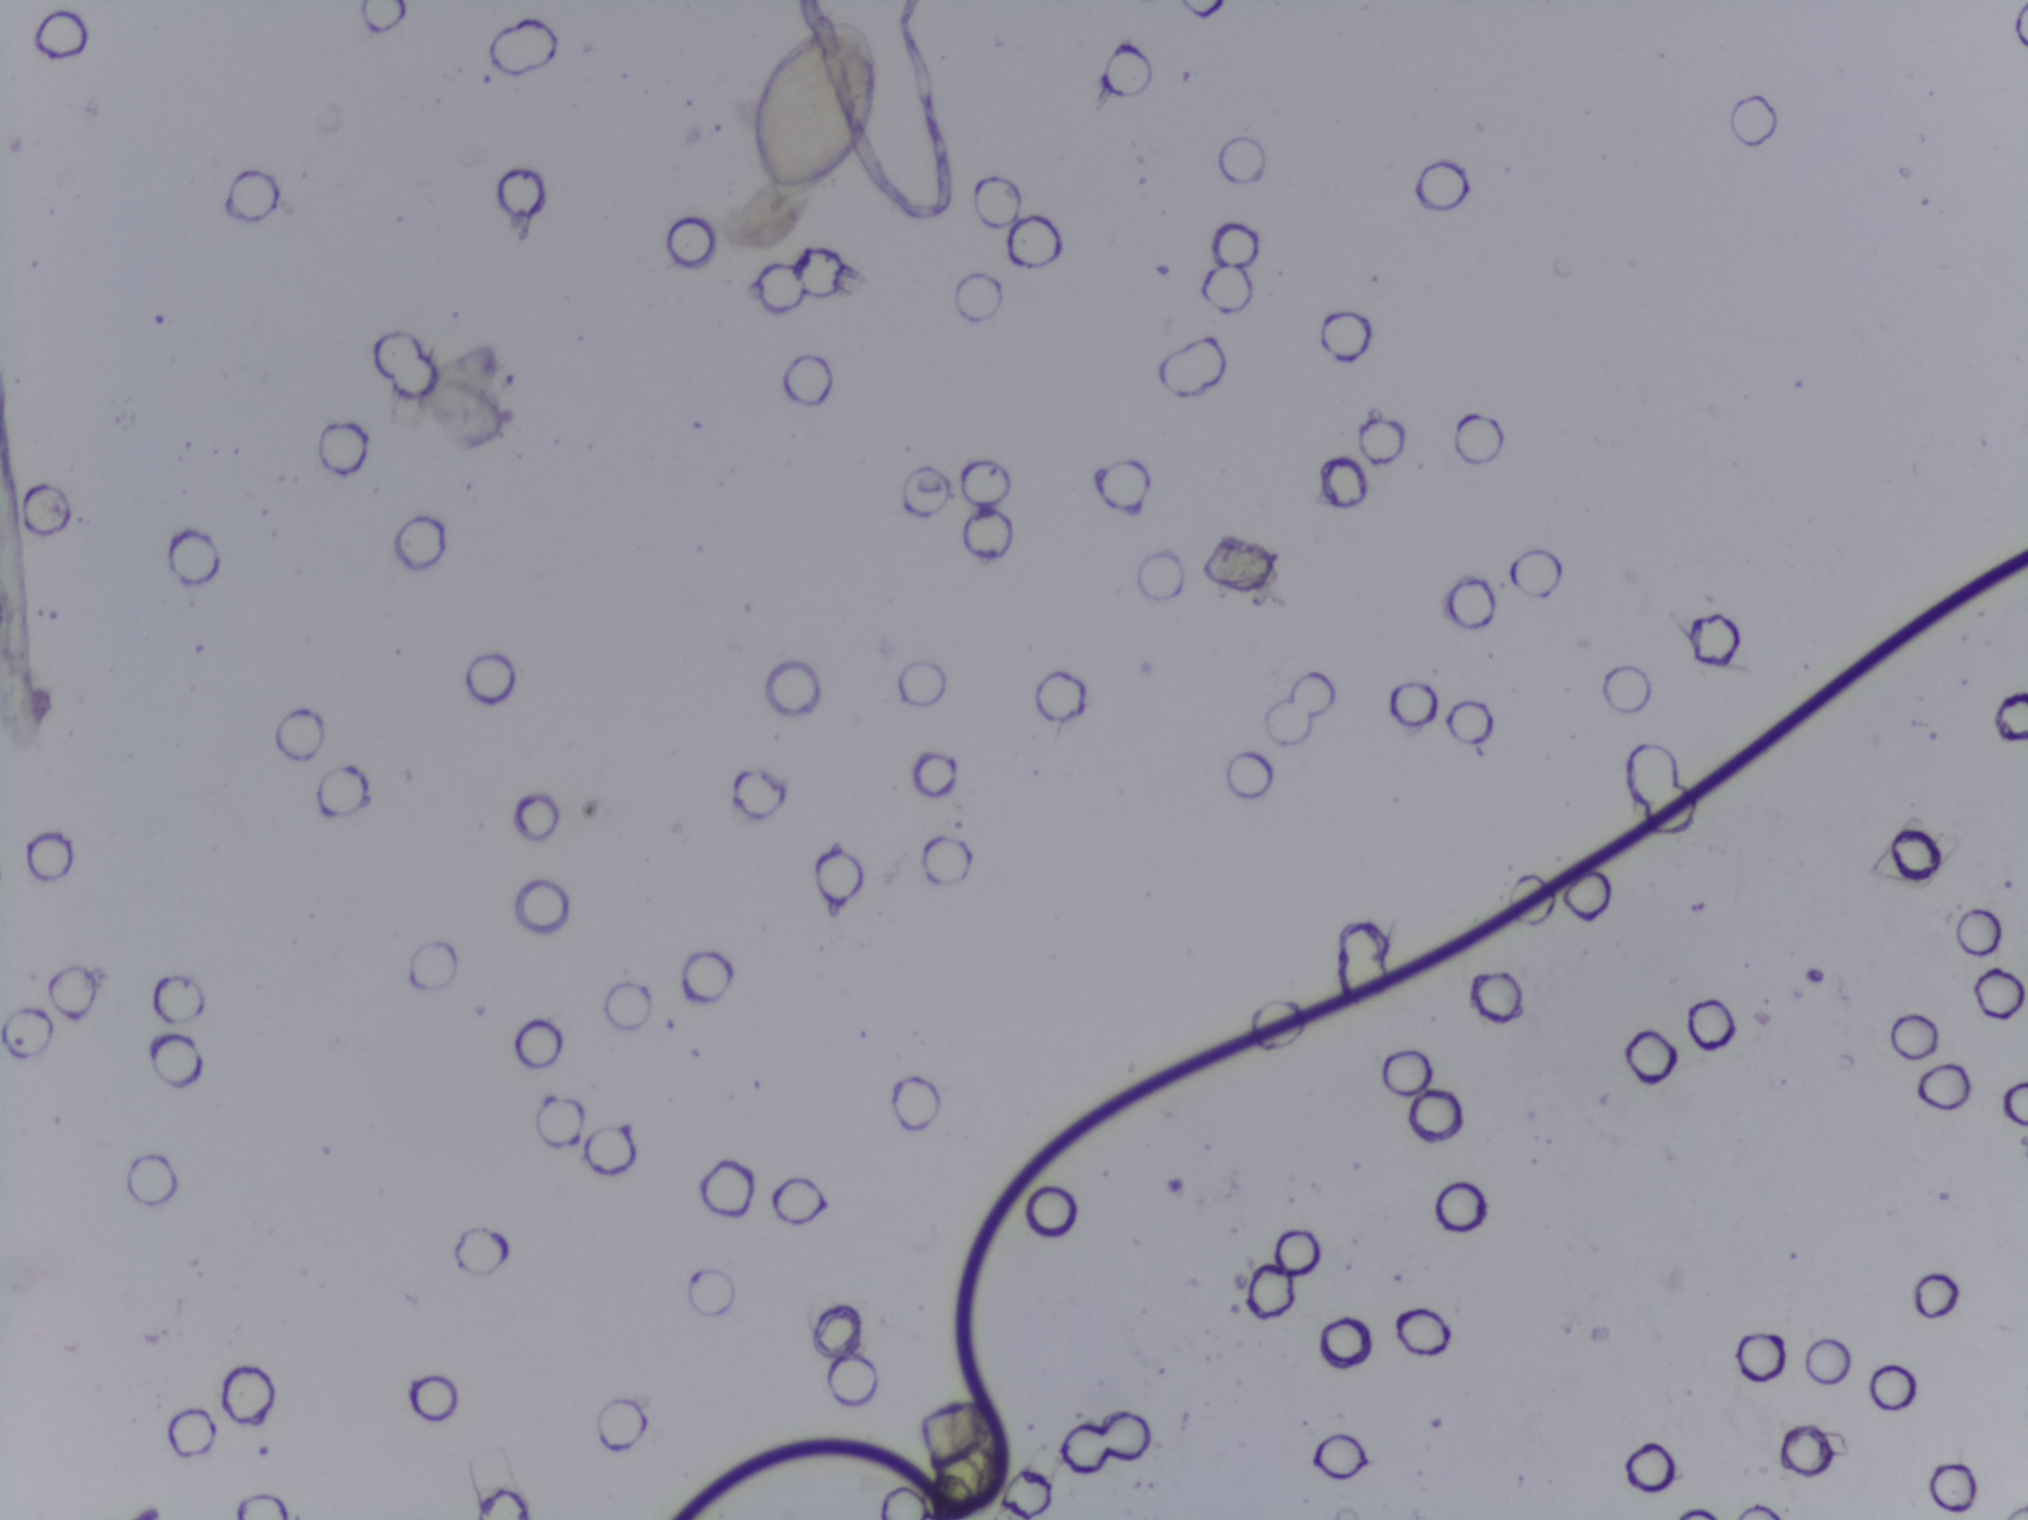
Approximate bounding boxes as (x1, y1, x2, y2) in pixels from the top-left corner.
Schistosoma eggs are outlined in one area of this image: (748, 19, 881, 210). About 0.6% of the image's pixels are marked (the marked pixels themselves, not the box around them). A single outlined area may contain several eggs.
Microscope photograph (4× objective) of a membrane that a urine sample was filtered through.